Urine filtration membrane under a 4× objective, photographed by an automated digital microscope.
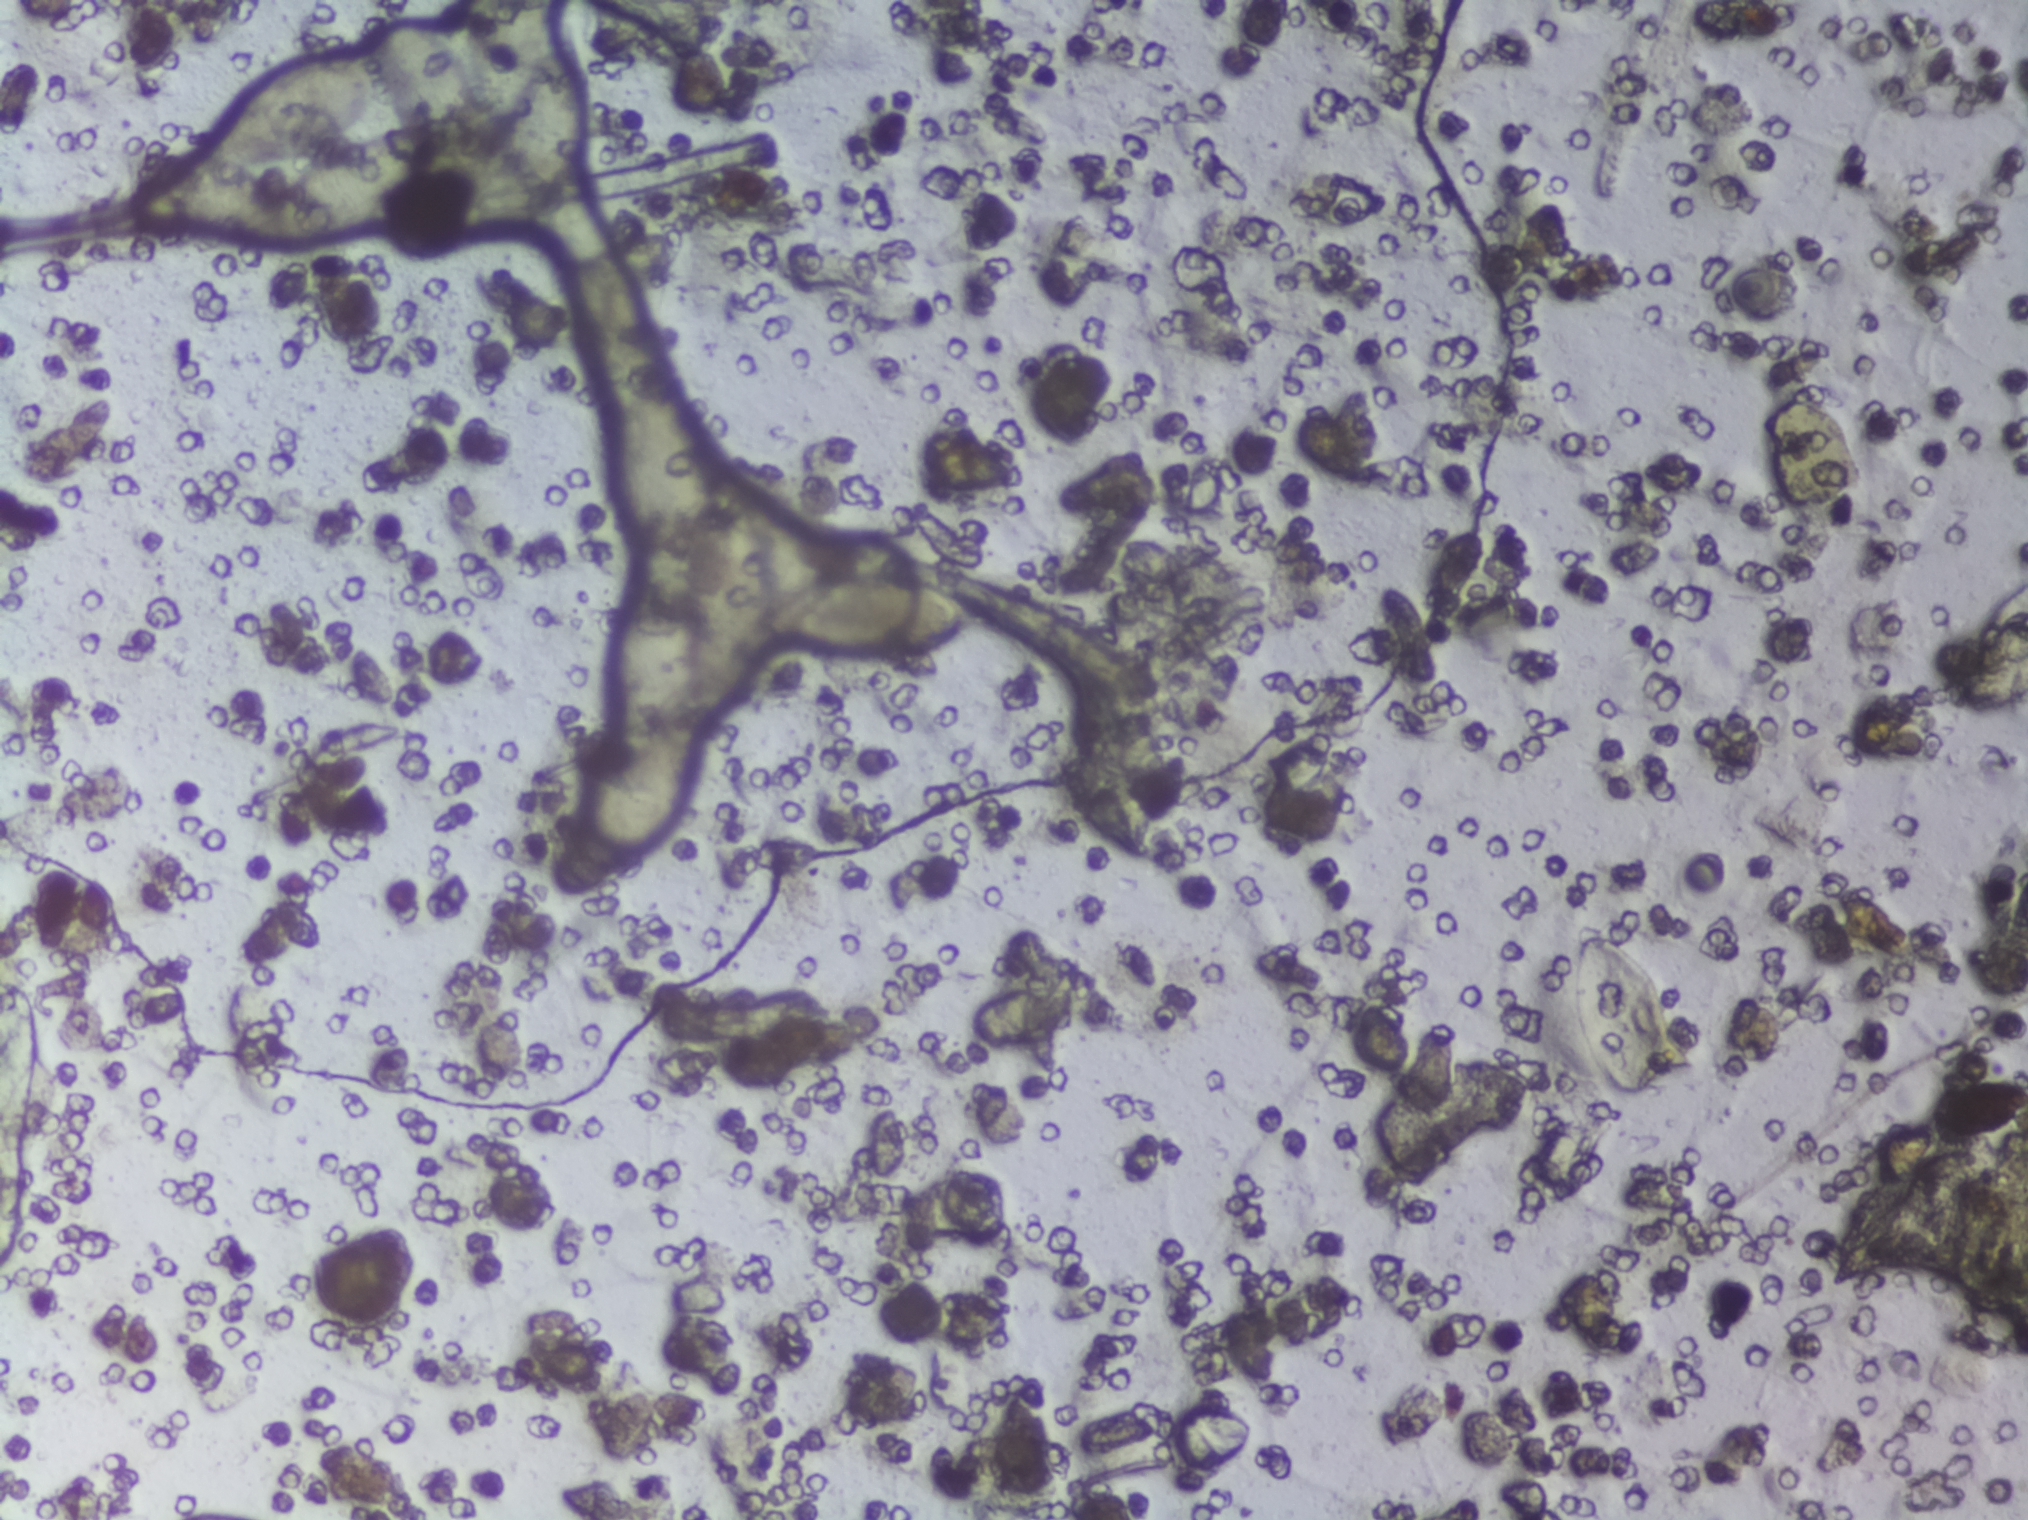
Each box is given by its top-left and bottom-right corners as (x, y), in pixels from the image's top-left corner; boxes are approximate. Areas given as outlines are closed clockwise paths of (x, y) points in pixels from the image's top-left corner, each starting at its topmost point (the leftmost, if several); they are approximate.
The expert annotation outlines Schistosoma eggs in four areas, left to right: outline (459, 0), (552, 0), (557, 8), (586, 85), (586, 128), (581, 152), (563, 180), (565, 208), (553, 227), (527, 235), (490, 233), (466, 221), (420, 171), (394, 208), (361, 232), (253, 252), (194, 231), (151, 184), (144, 169), (151, 150), (203, 152), (213, 127), (244, 91), (291, 61), (353, 47), (377, 54), (401, 19), (434, 25), (457, 44), (464, 23) (a cluster of eggs; reaching the top edge of the frame); outline (664, 382), (687, 396), (715, 478), (751, 499), (774, 598), (830, 576), (916, 577), (967, 602), (975, 627), (952, 647), (912, 659), (844, 657), (771, 630), (763, 657), (747, 676), (696, 718), (697, 778), (675, 824), (591, 888), (556, 892), (554, 866), (568, 827), (605, 751), (620, 739), (604, 711), (601, 649), (645, 557), (619, 536), (612, 516), (607, 430), (633, 395) (a cluster of eggs); box top-left (1571, 928), bottom-right (1676, 1103); box top-left (1957, 570), bottom-right (2027, 720) (reaching the right edge of the frame). An outlined area can hold more than one egg.